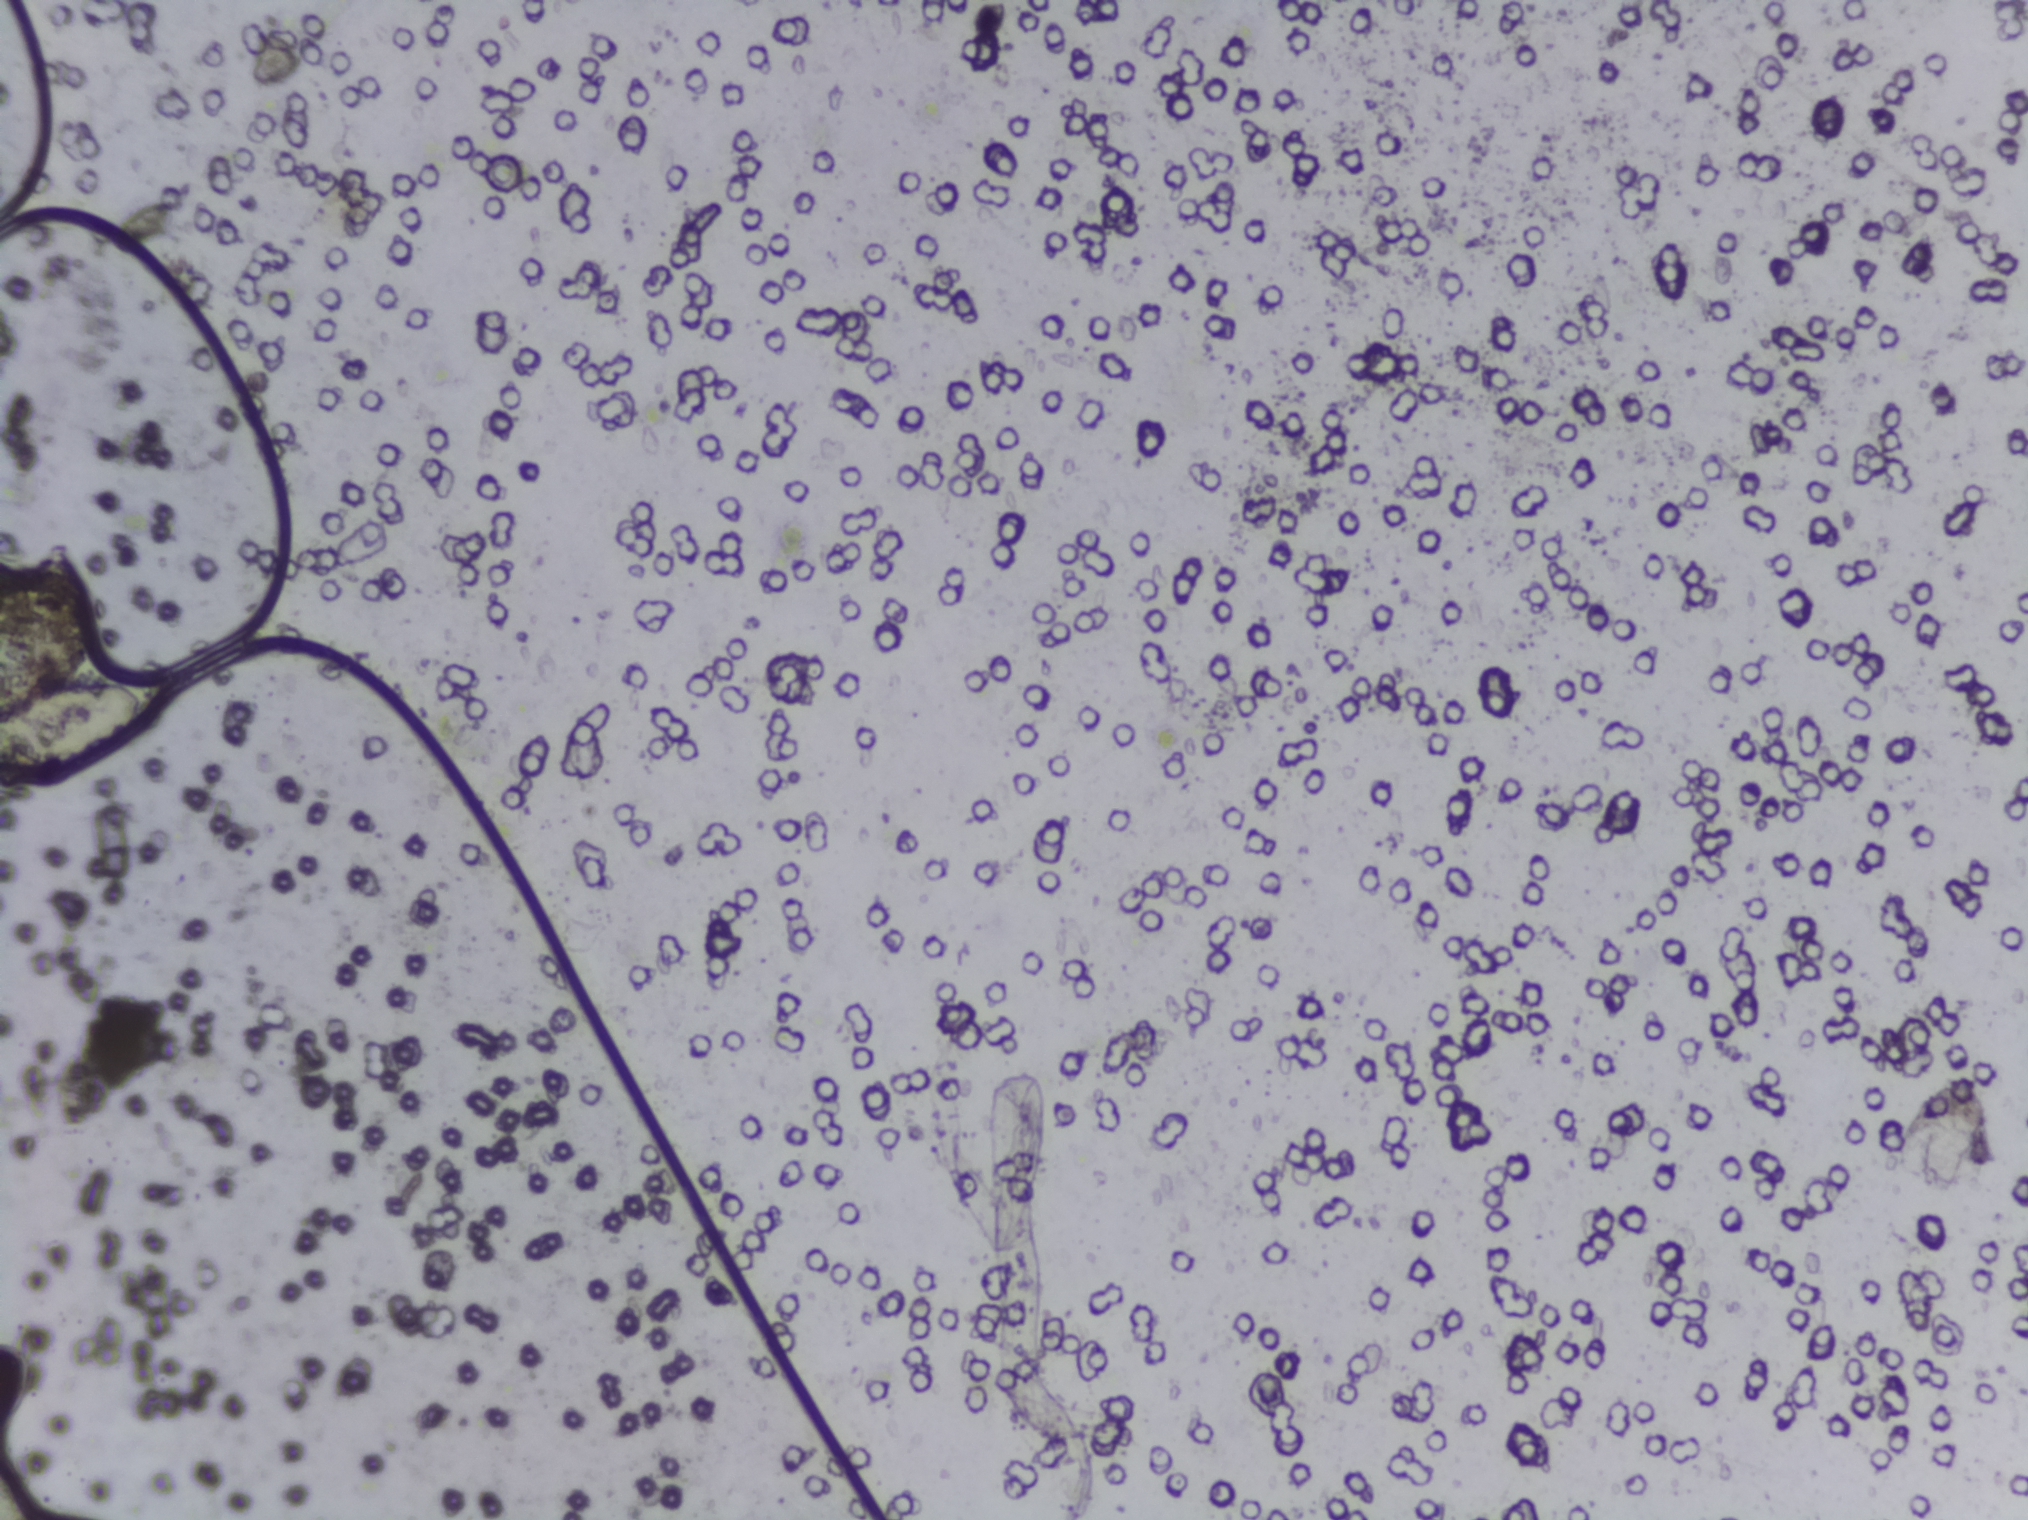
Urine filtration membrane under a 4× objective, photographed by an automated digital microscope. The image covers about 1.5 × 1.1 mm of the membrane.
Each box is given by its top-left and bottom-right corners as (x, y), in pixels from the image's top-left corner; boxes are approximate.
Schistosoma eggs are outlined in one area of this image: top-left (0, 681), bottom-right (151, 774) (reaching the left edge of the frame). A single outlined area may contain several eggs.